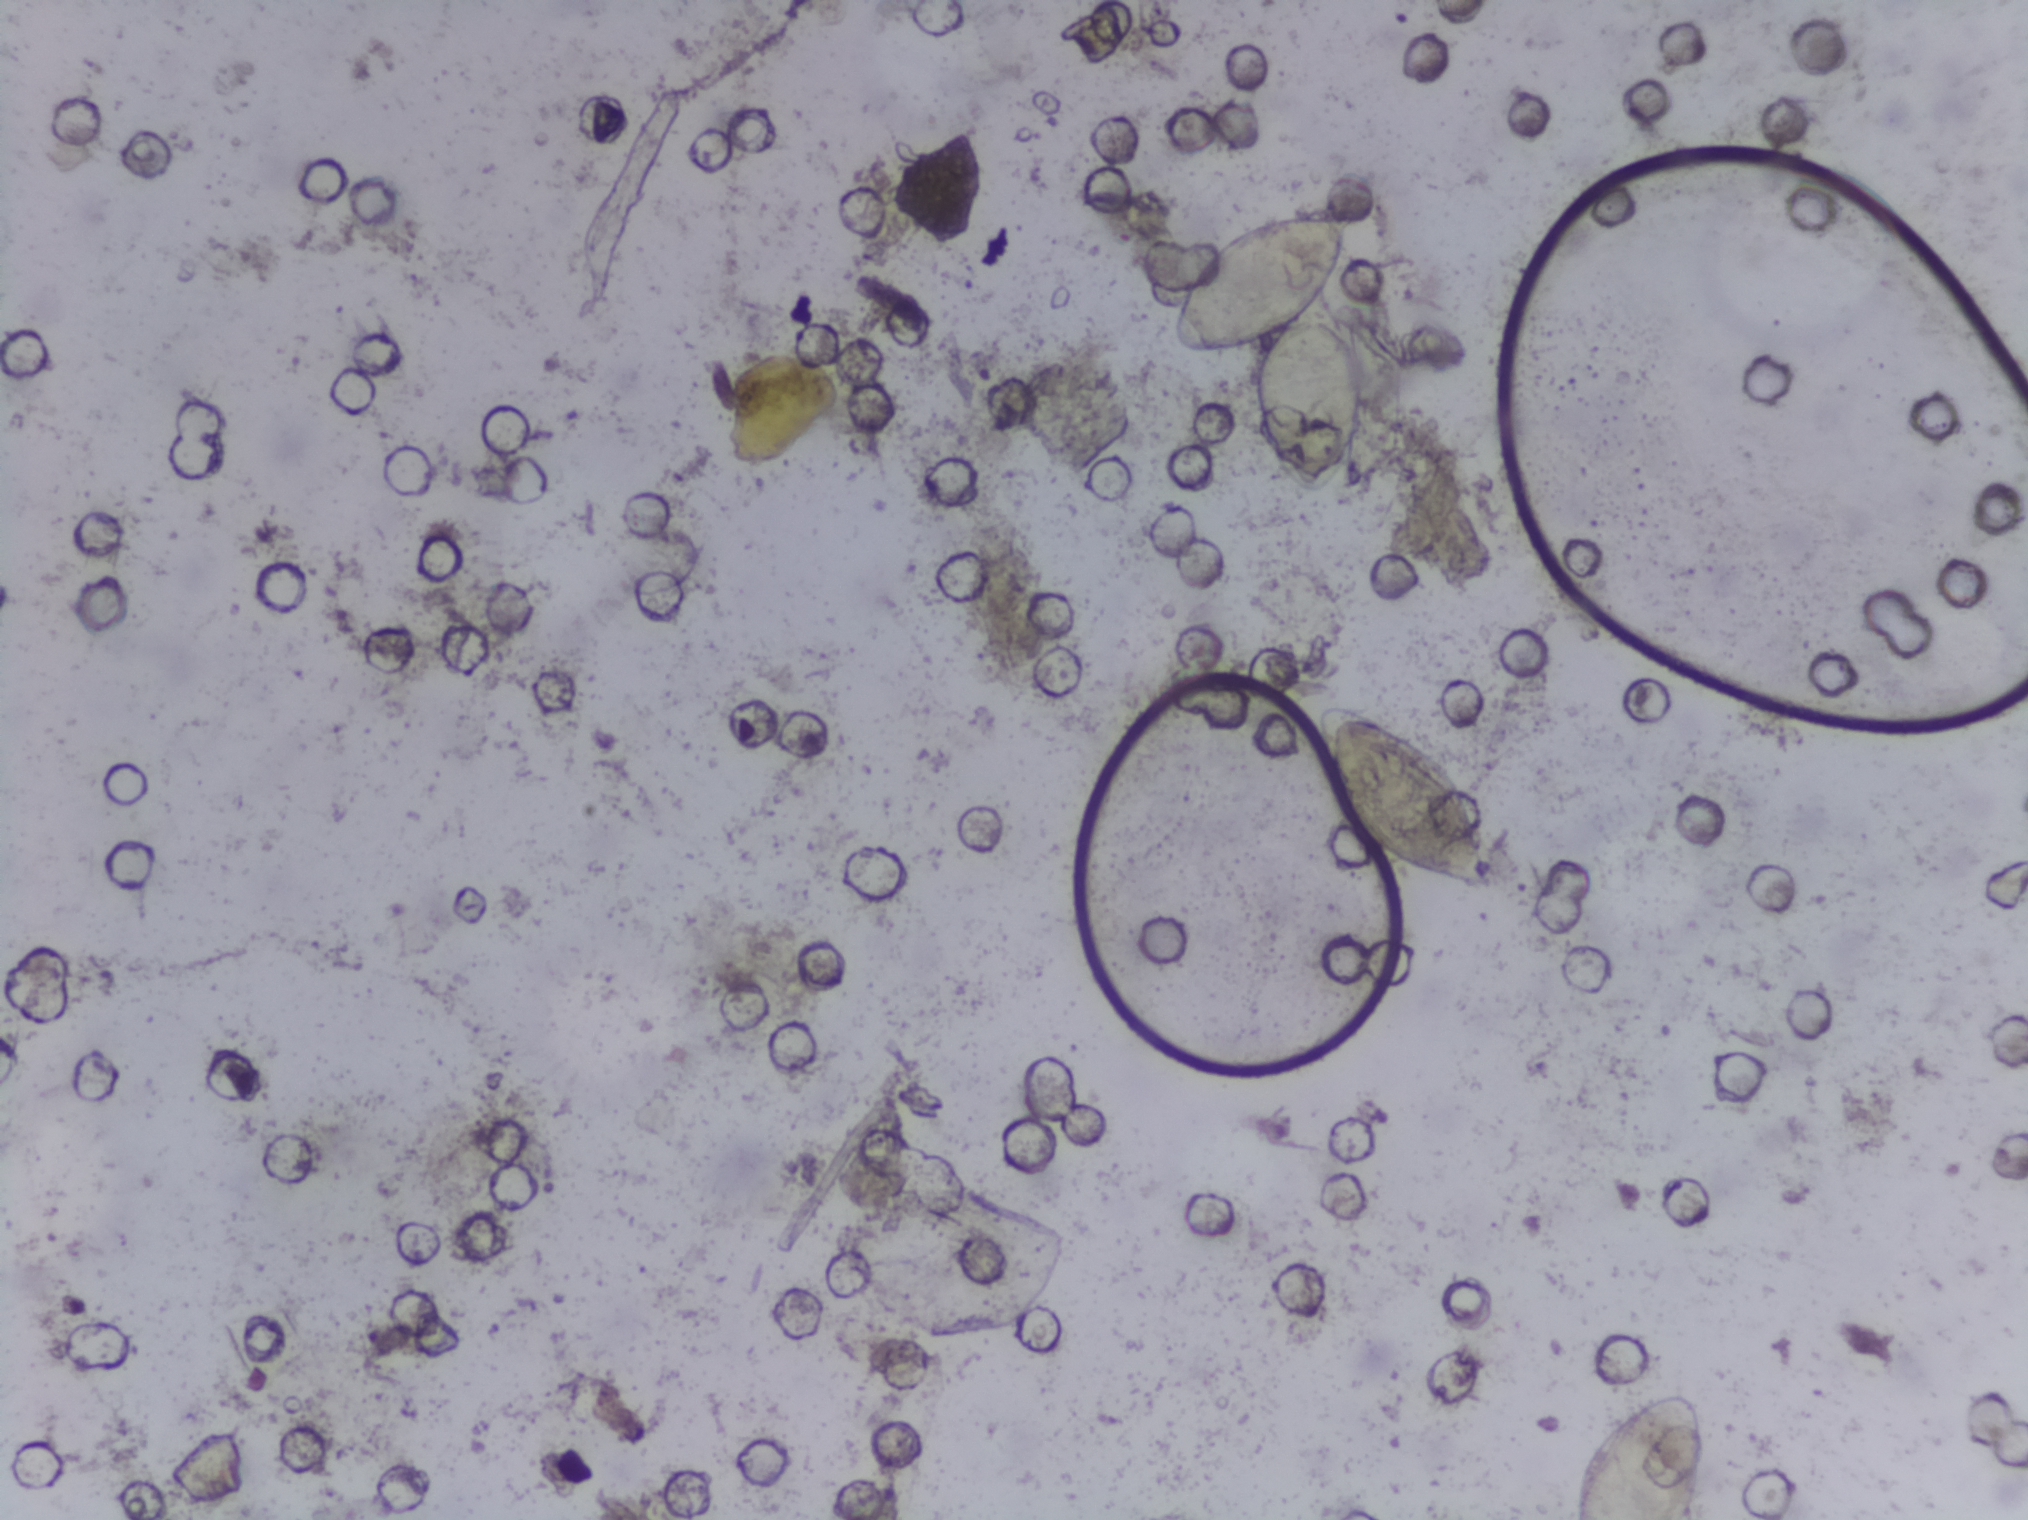
Urine filter membrane photographed through a 4× microscope objective. Field of view: about 1.5 mm wide and 1.1 mm high.
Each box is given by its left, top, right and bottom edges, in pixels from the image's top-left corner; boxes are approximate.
Schistosoma egg areas, outlined: (left=1166, top=207, right=1367, bottom=500); (left=1319, top=706, right=1503, bottom=895); (left=1575, top=1390, right=1703, bottom=1519) (reaching the bottom edge of the frame). A single outlined area may contain several eggs.